Microscope photograph (4× objective) of a membrane that a urine sample was filtered through. The image covers about 1.5 × 1.1 mm of the membrane.
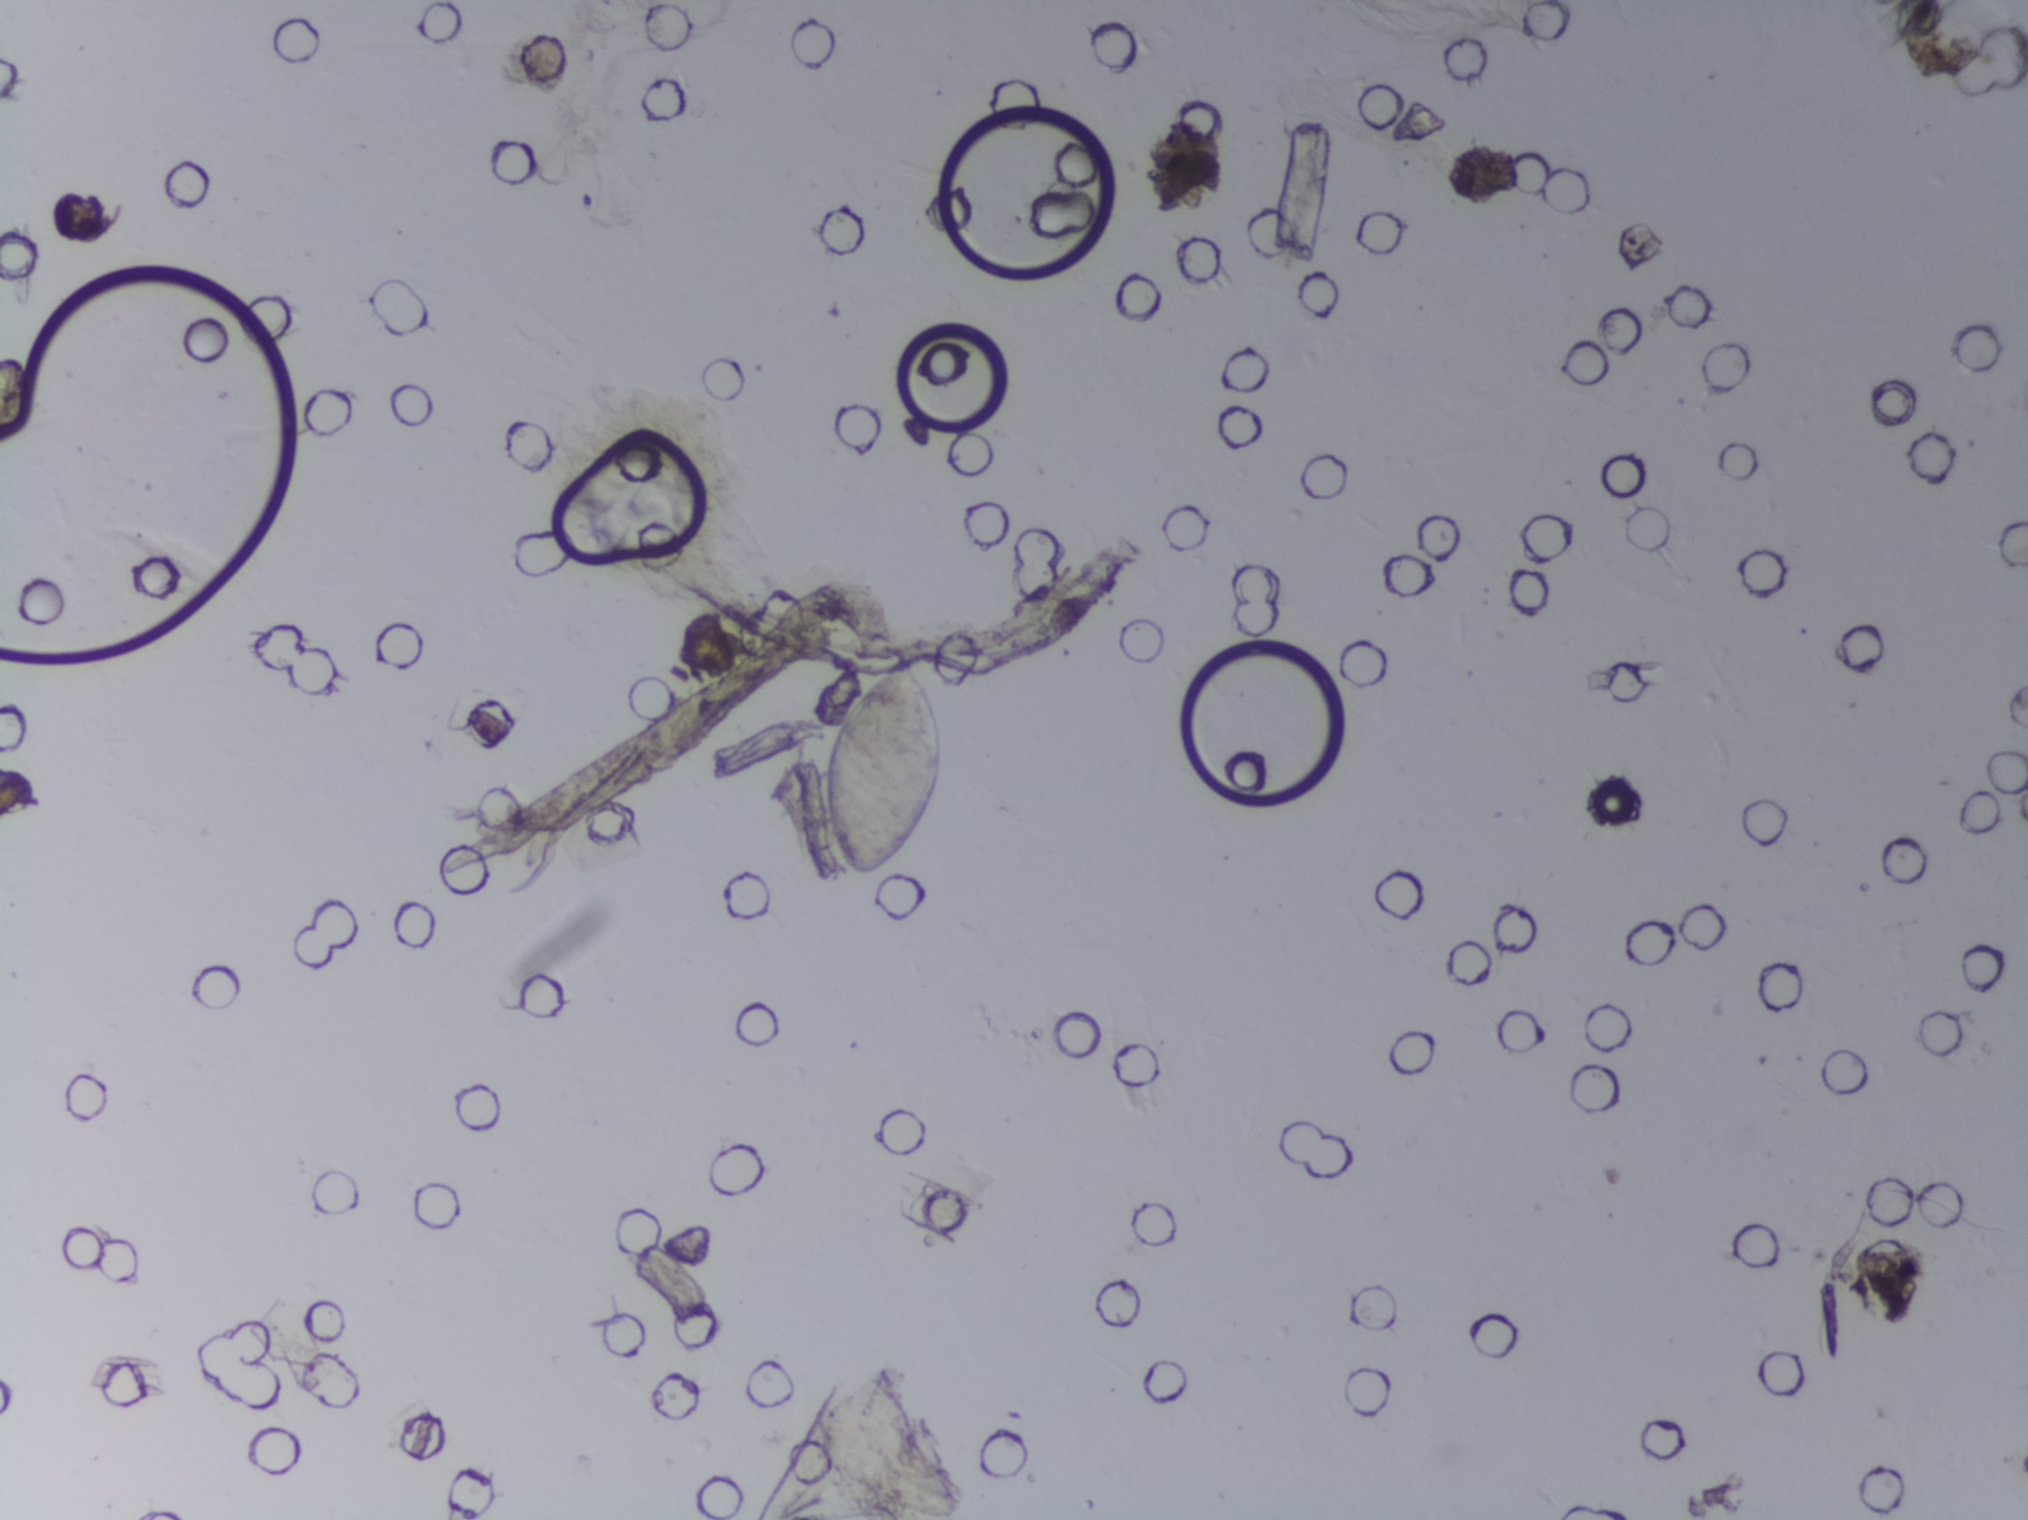
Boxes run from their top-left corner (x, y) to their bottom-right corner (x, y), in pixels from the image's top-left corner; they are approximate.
The expert annotation outlines Schistosoma eggs at (821, 647) to (945, 882). Eggs that touch can end up inside the same outlined area.